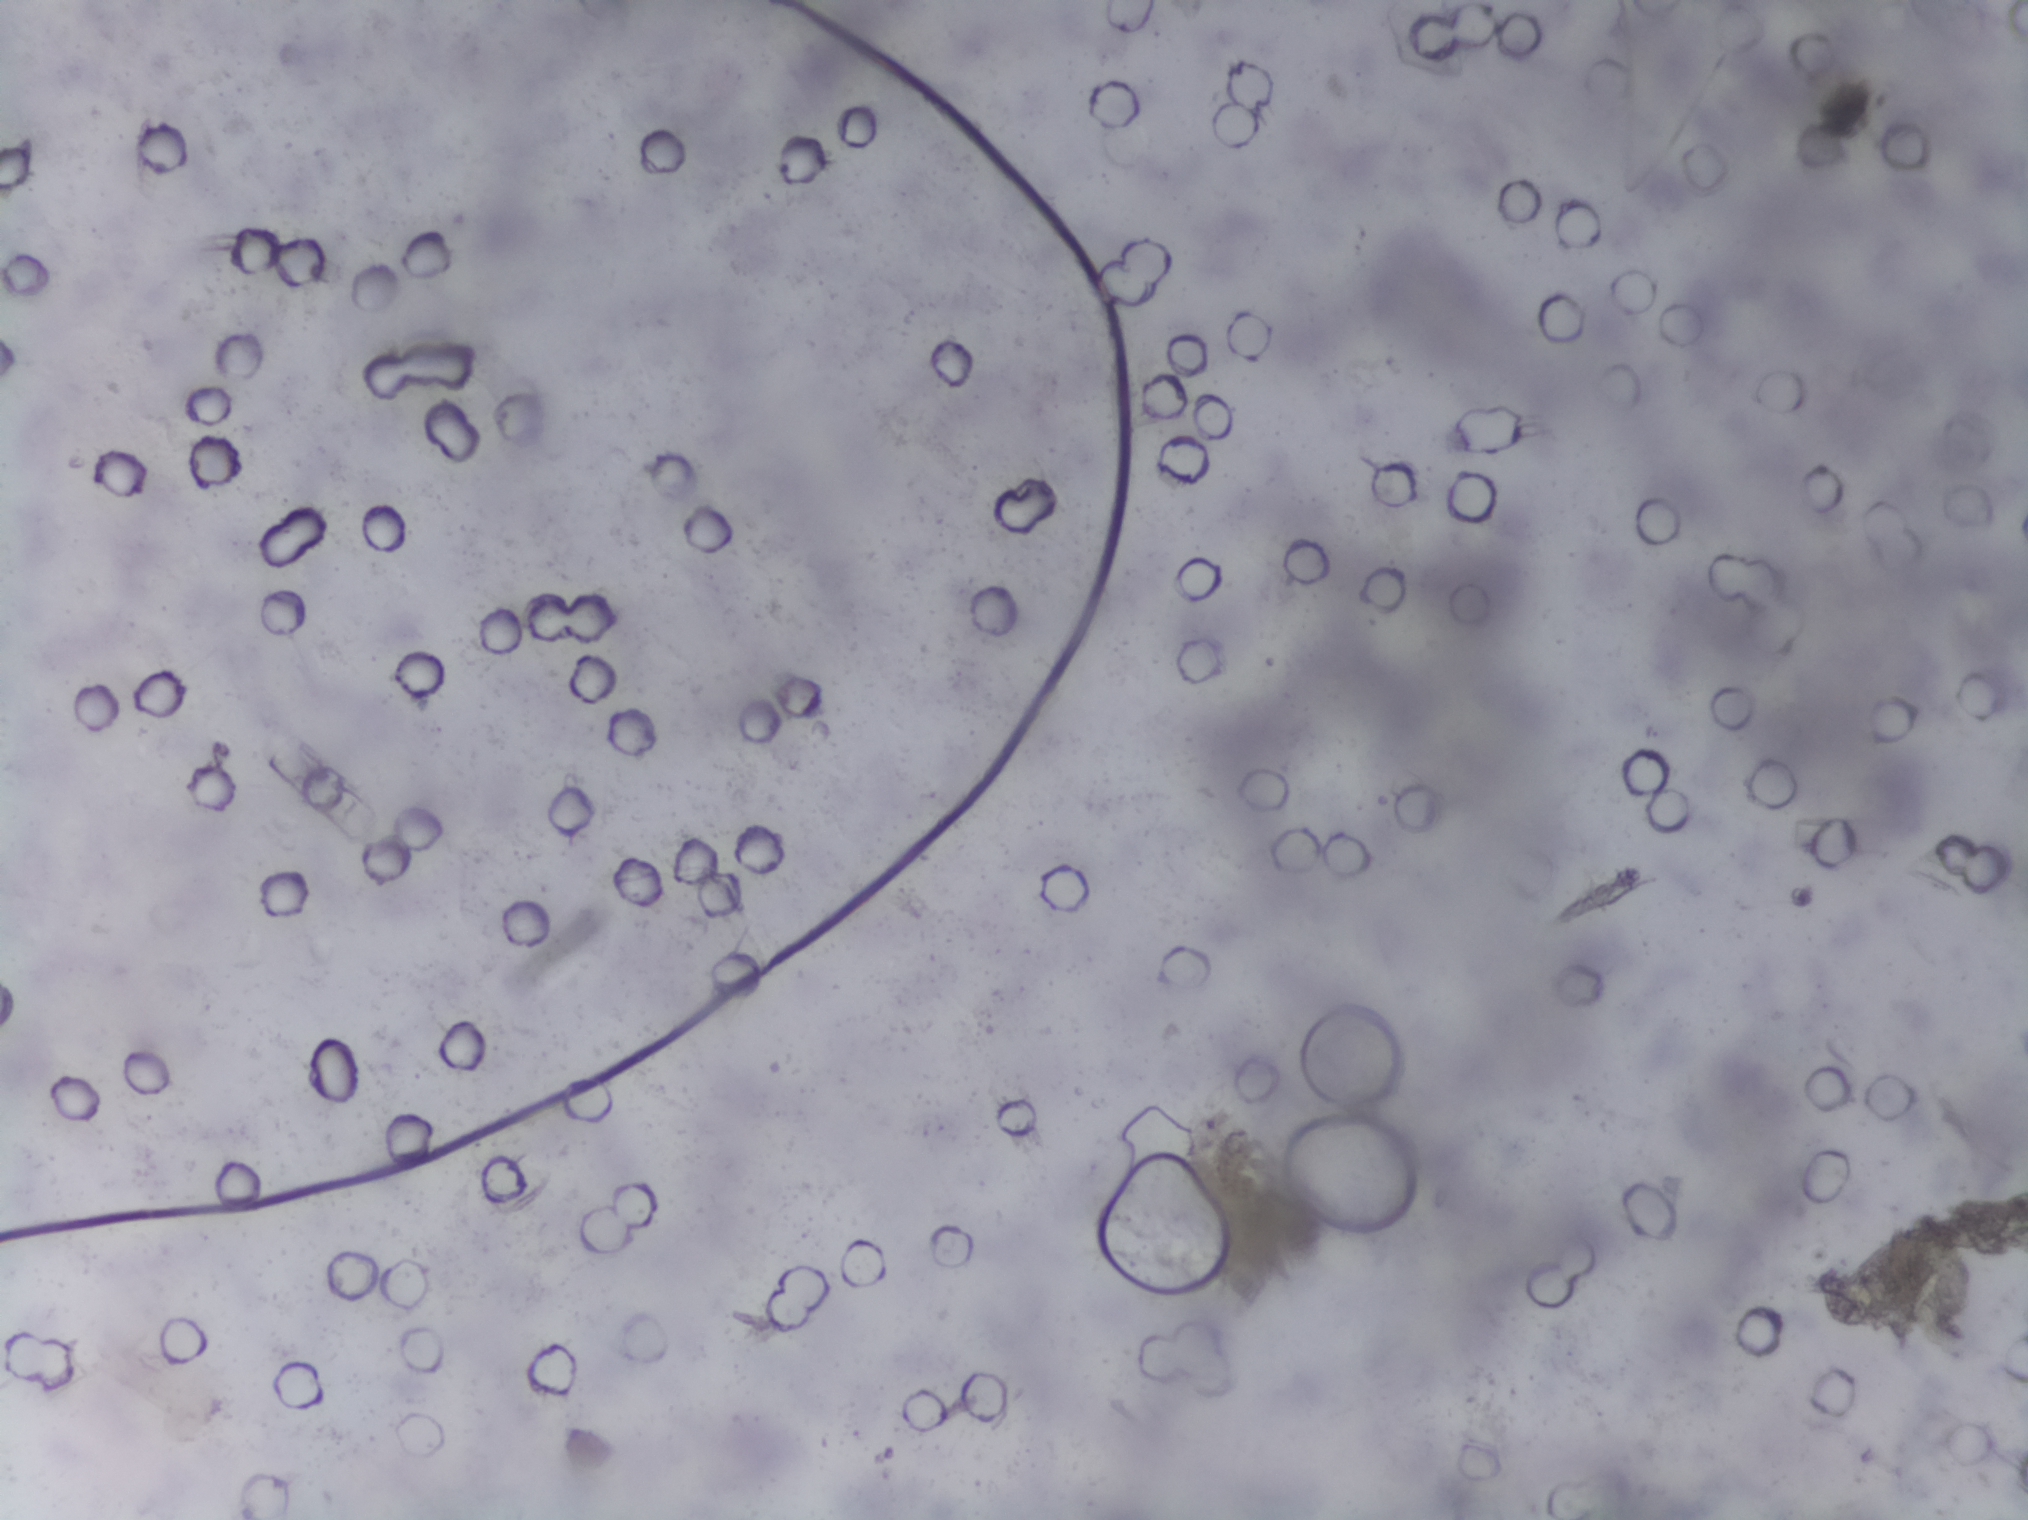
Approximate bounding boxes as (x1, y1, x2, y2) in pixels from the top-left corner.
No area of this image was outlined as a Schistosoma egg.
Urine filter membrane photographed through a 4× microscope objective.